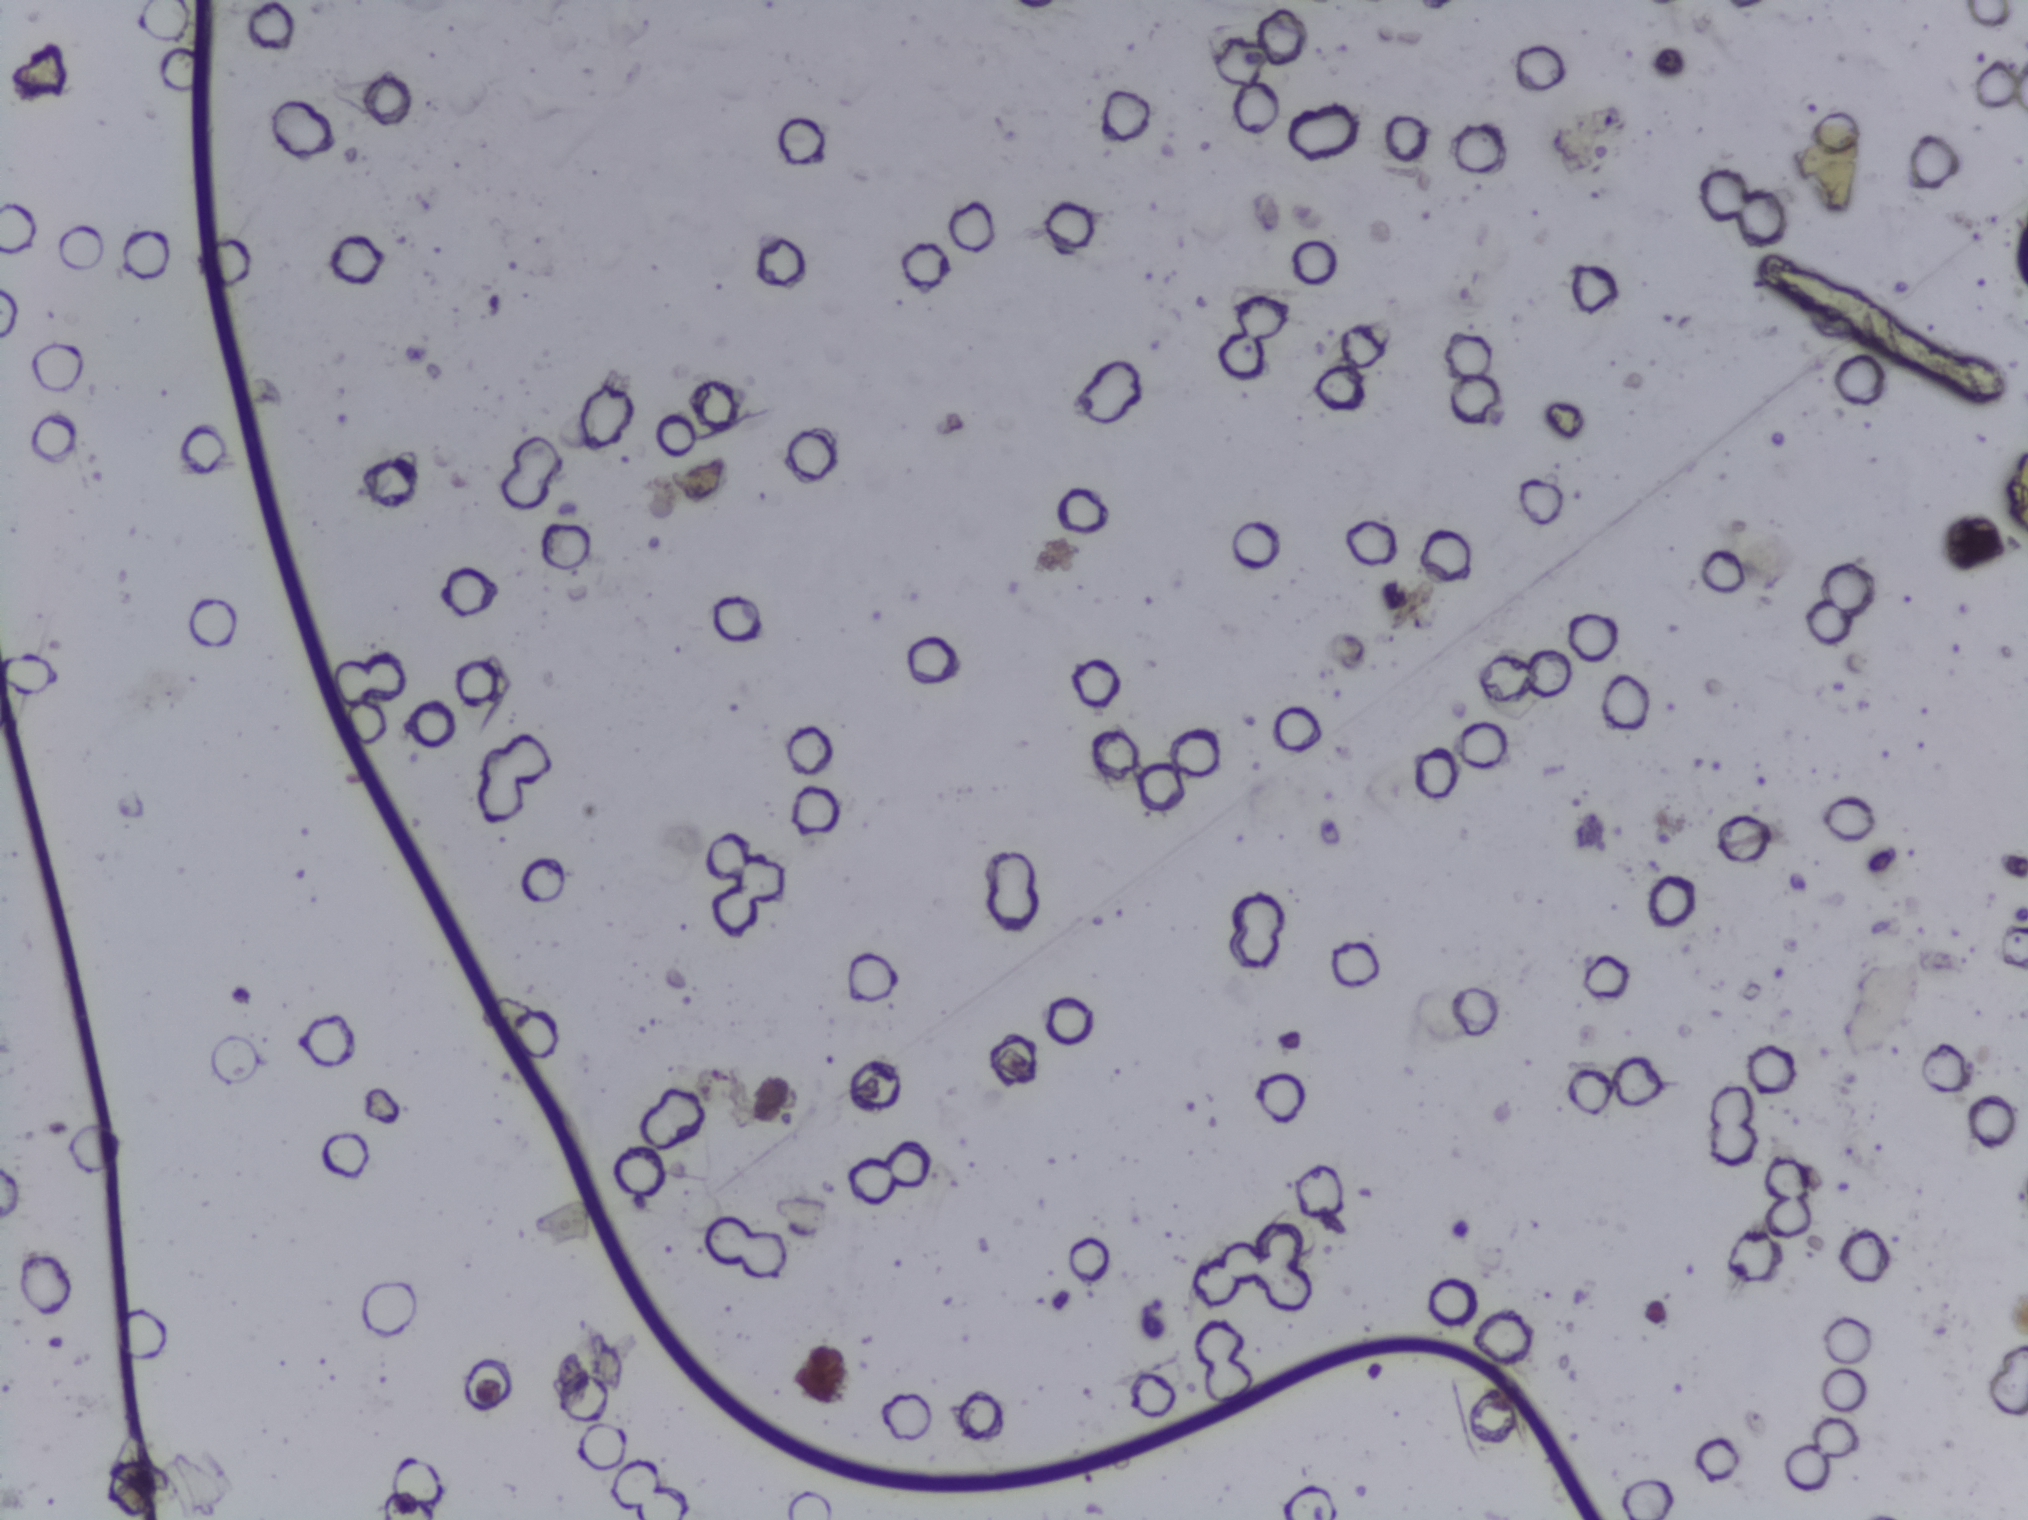
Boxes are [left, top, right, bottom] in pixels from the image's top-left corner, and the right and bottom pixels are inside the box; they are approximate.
The expert annotation marks no Schistosoma egg in this field of view.
Photomicrograph of a urine filtration membrane, 4× objective. The image covers about 1.5 × 1.1 mm of the membrane.